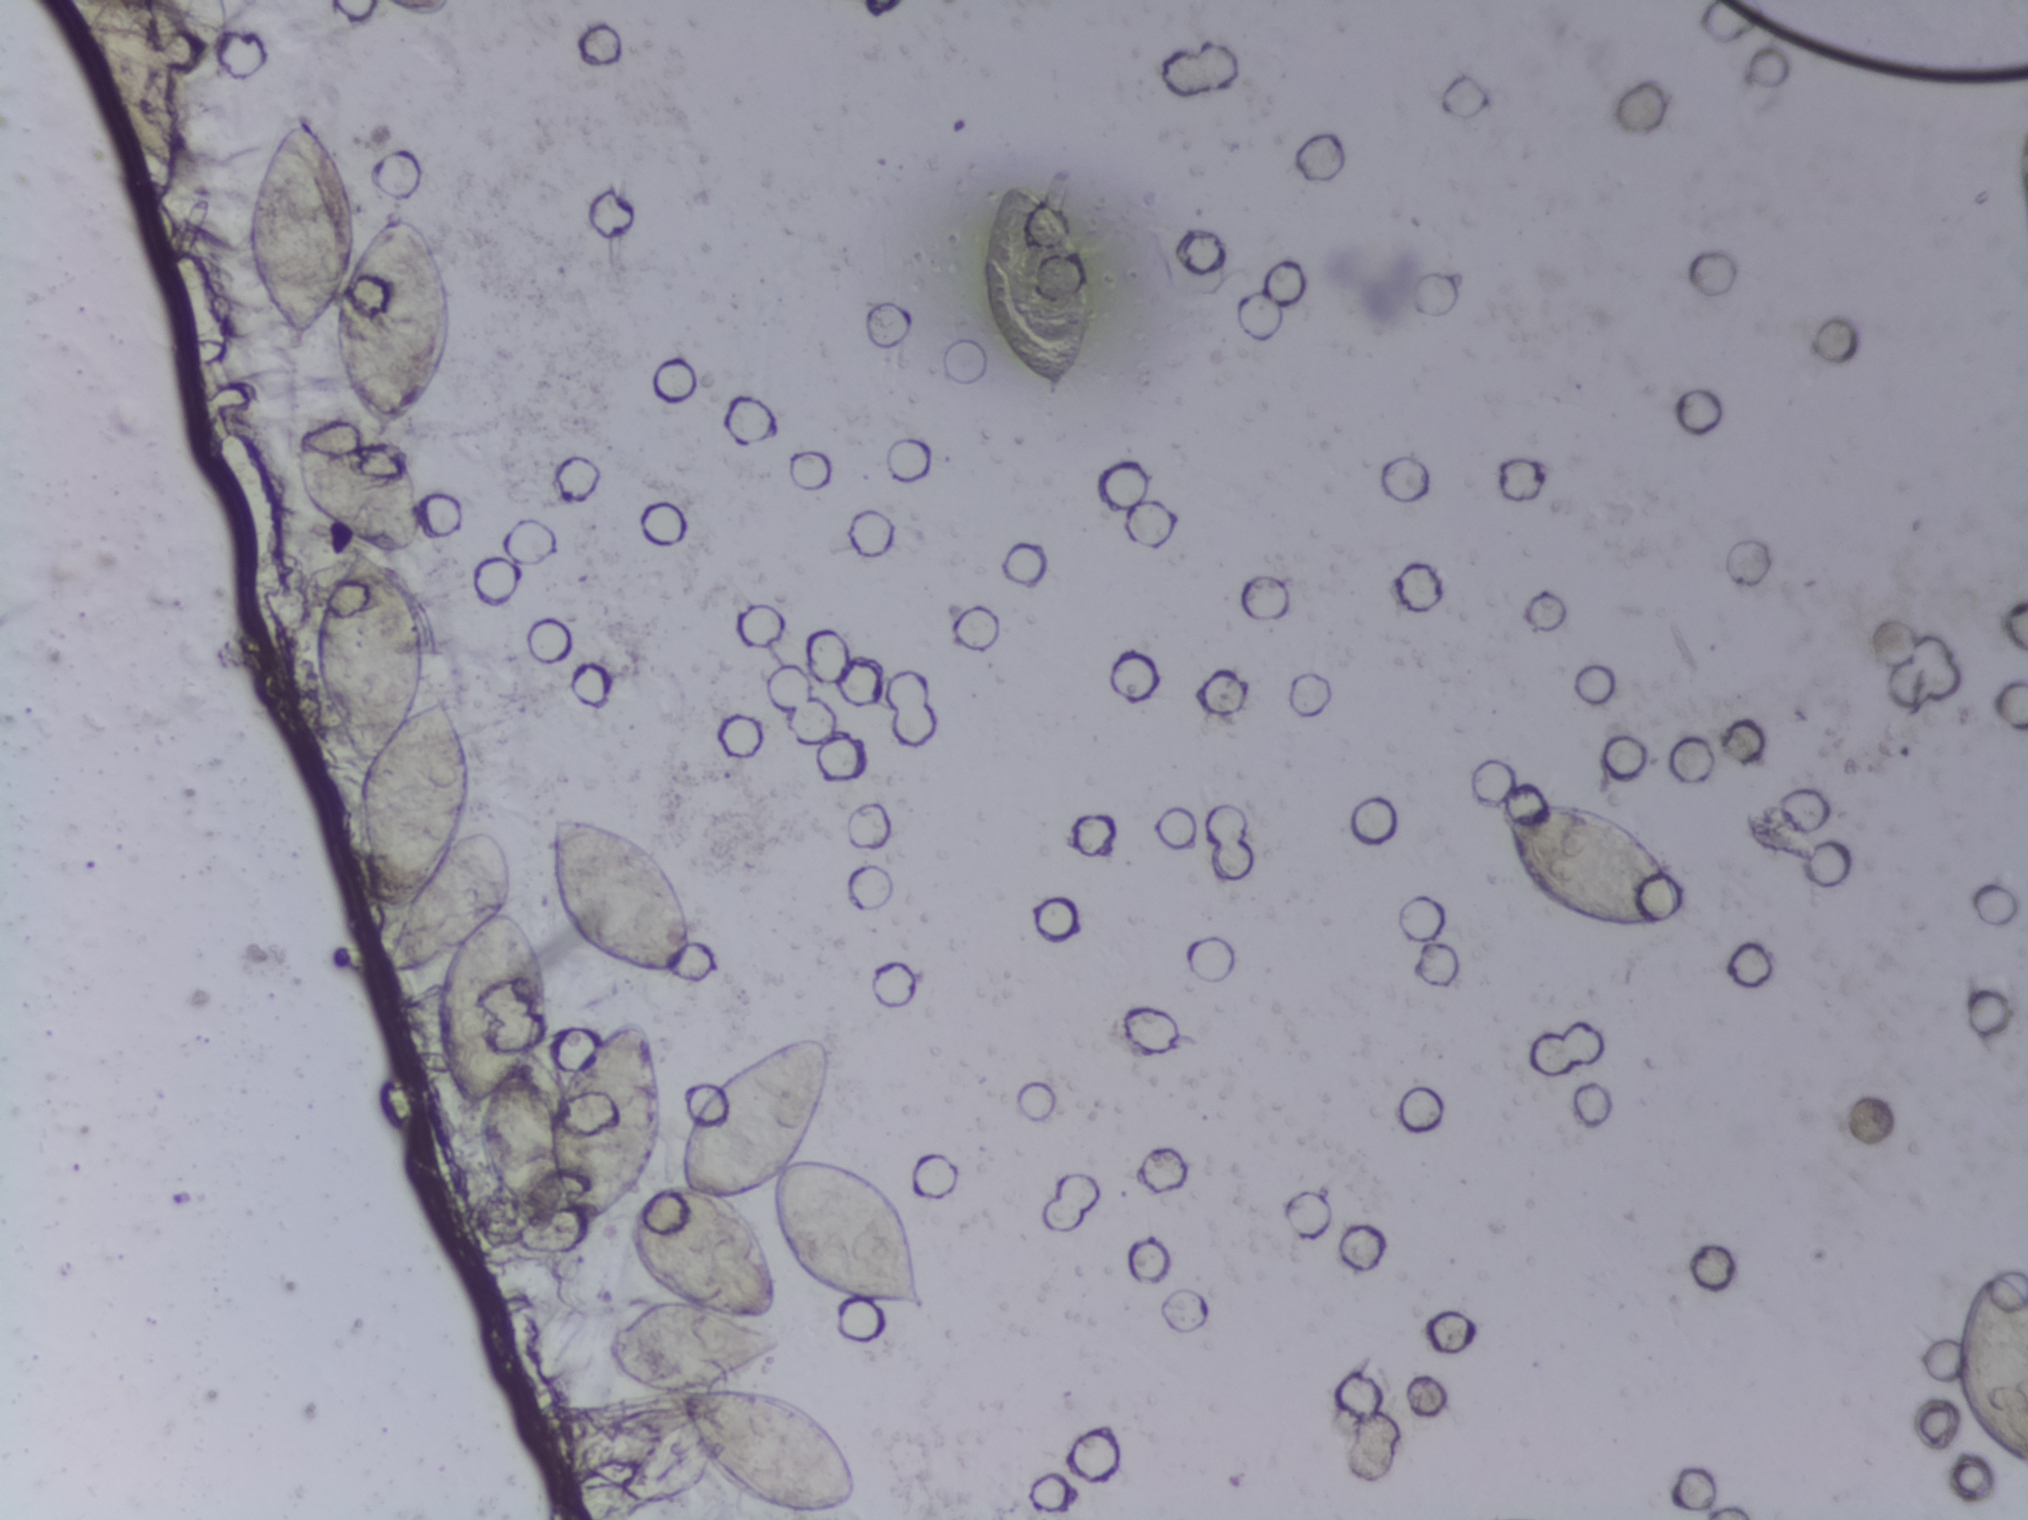
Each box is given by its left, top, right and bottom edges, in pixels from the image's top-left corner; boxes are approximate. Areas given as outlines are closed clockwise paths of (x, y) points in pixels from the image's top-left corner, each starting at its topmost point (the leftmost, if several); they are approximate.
Outlined Schistosoma egg areas, left to right:
1. outline (295, 106), (344, 154), (365, 248), (405, 207), (428, 224), (448, 253), (452, 348), (434, 393), (395, 437), (412, 454), (426, 490), (428, 532), (417, 554), (398, 562), (431, 603), (428, 683), (421, 700), (452, 687), (472, 732), (469, 830), (499, 826), (520, 845), (524, 885), (512, 909), (546, 955), (553, 981), (551, 1031), (539, 1046), (560, 1066), (611, 1018), (632, 1015), (647, 1027), (666, 1068), (668, 1144), (661, 1164), (644, 1181), (673, 1182), (695, 1092), (745, 1053), (831, 1030), (827, 1120), (810, 1153), (871, 1166), (913, 1223), (937, 1298), (937, 1316), (922, 1323), (856, 1311), (806, 1282), (775, 1235), (770, 1191), (742, 1200), (774, 1260), (781, 1317), (772, 1320), (791, 1340), (786, 1354), (755, 1380), (791, 1388), (846, 1423), (871, 1464), (871, 1481), (864, 1505), (843, 1515), (768, 1519), (730, 1505), (695, 1474), (668, 1427), (668, 1393), (634, 1384), (604, 1356), (604, 1323), (633, 1297), (655, 1291), (626, 1253), (624, 1215), (582, 1240), (563, 1223), (553, 1235), (540, 1237), (499, 1202), (475, 1150), (475, 1114), (458, 1101), (439, 1046), (437, 968), (445, 956), (388, 974), (379, 962), (379, 924), (385, 917), (367, 906), (355, 874), (357, 771), (324, 715), (309, 657), (326, 585), (348, 543), (309, 508), (295, 478), (295, 437), (306, 409), (355, 423), (362, 419), (335, 371), (326, 334), (301, 343), (285, 340), (249, 295), (240, 259), (240, 191), (252, 154), (271, 116) (a cluster of eggs; reaching the bottom edge of the frame)
2. box (left=537, top=814, right=702, bottom=983)
3. box (left=971, top=178, right=1093, bottom=408)
4. box (left=1485, top=792, right=1690, bottom=933)
5. box (left=1947, top=1254, right=2027, bottom=1474) (reaching the right edge of the frame)
About 10% of the image's pixels are marked (the marked pixels themselves, not the boxes and the outline around them). An outlined area can hold more than one egg.
Microscope photograph (4× objective) of a membrane that a urine sample was filtered through.